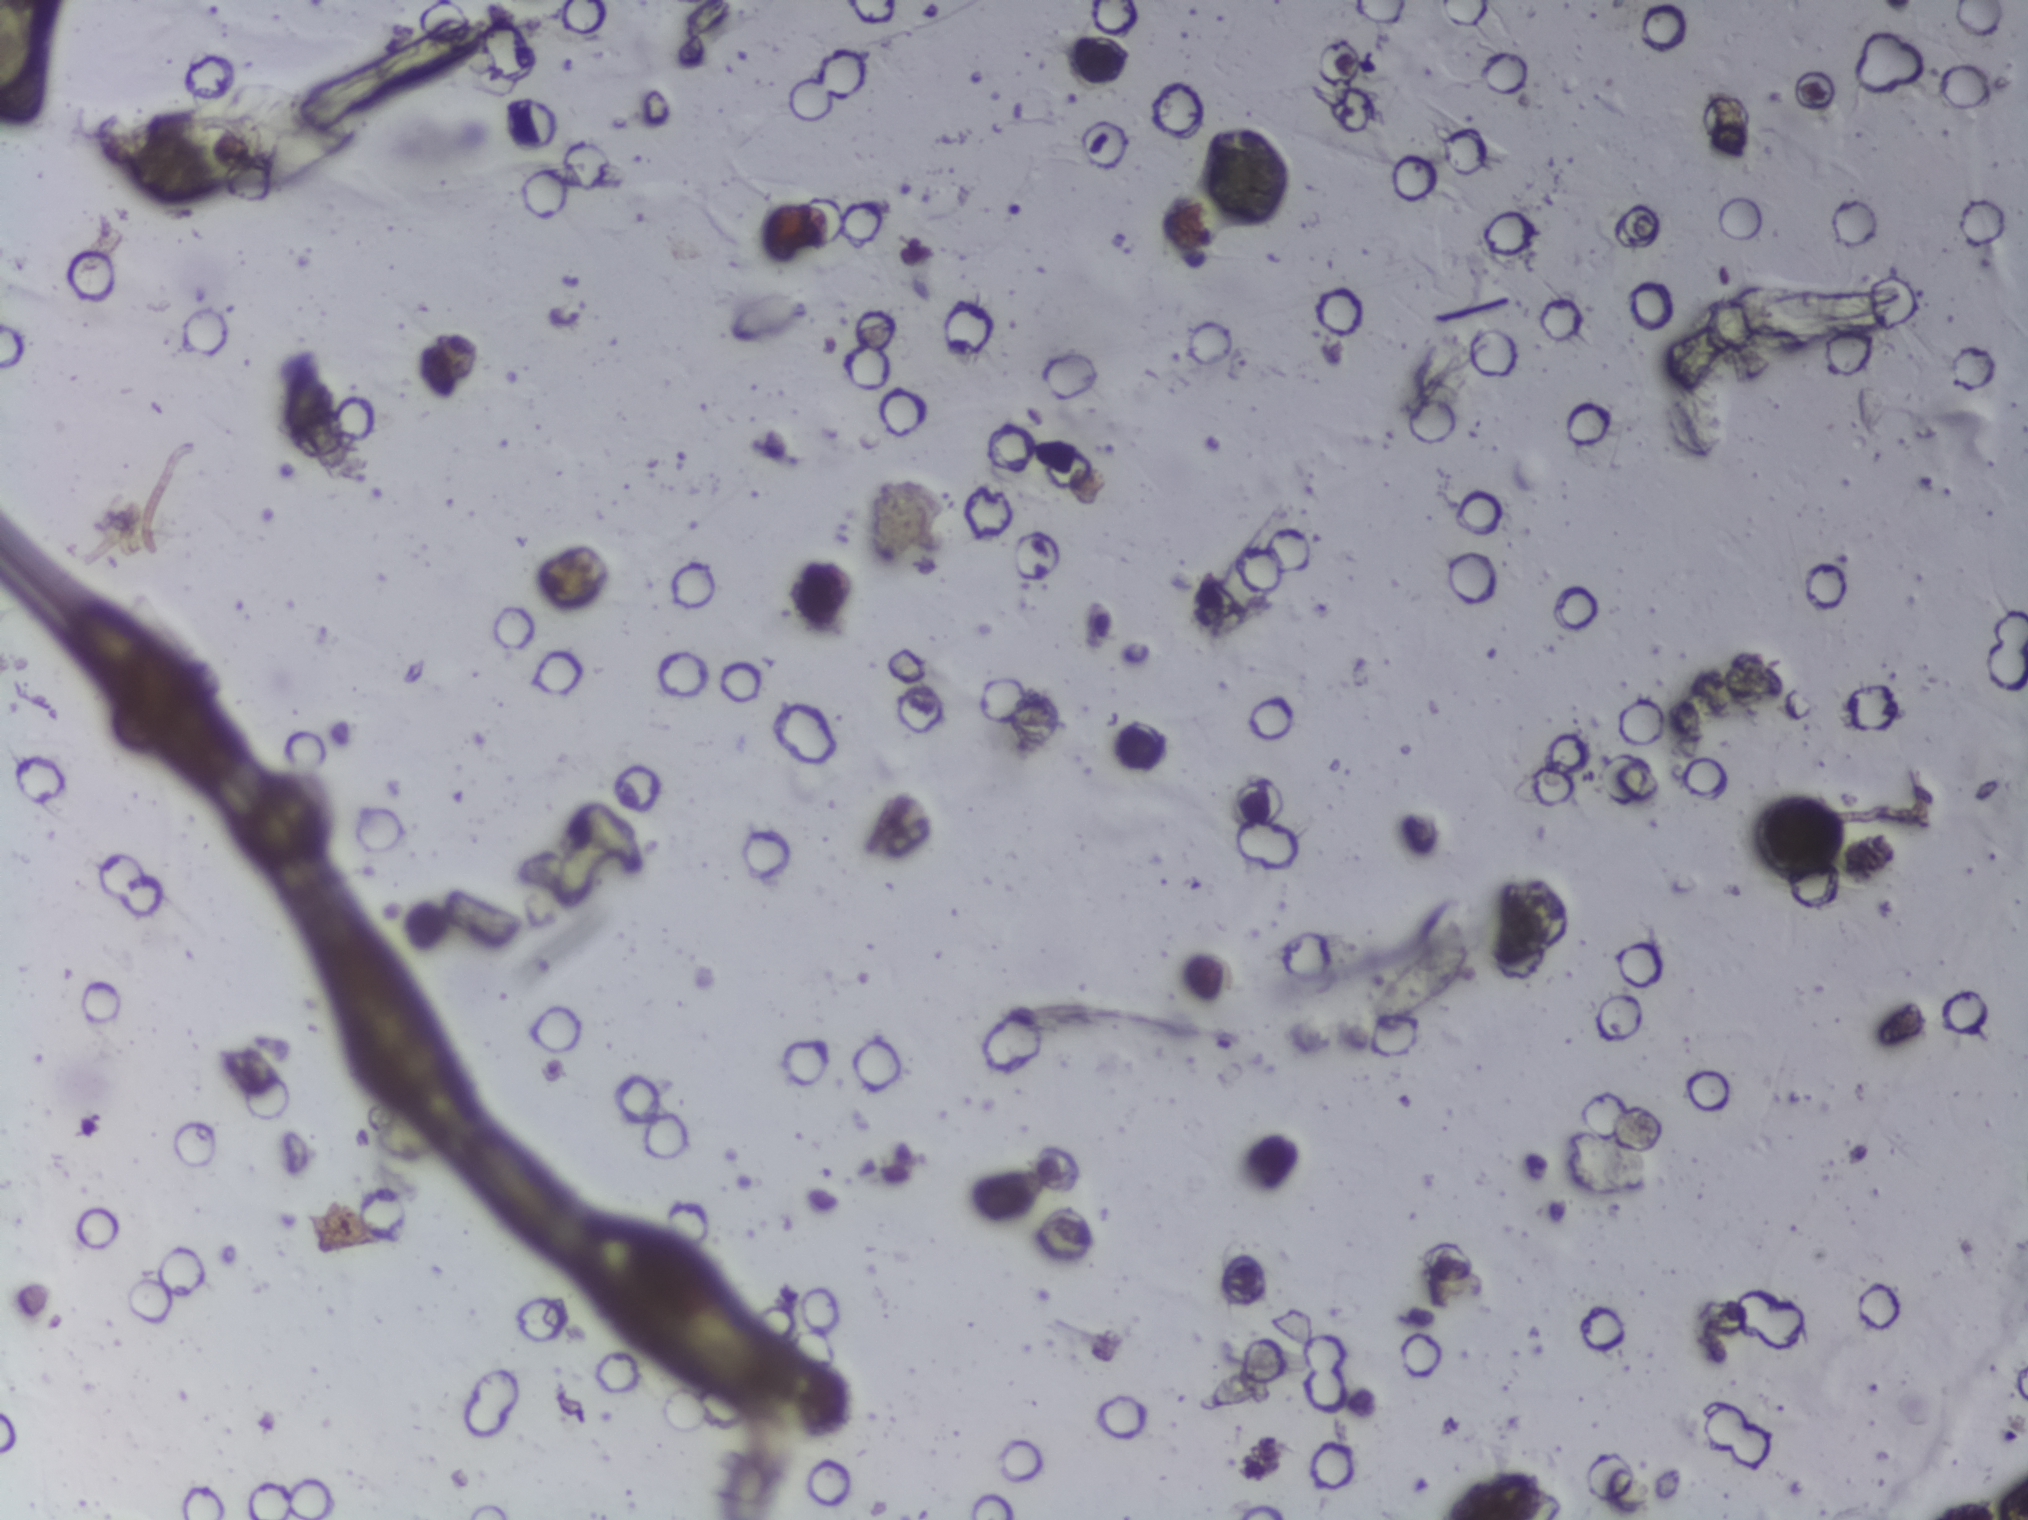
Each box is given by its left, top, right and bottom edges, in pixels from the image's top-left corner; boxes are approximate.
Schistosoma eggs are outlined in one area of this image: (left=102, top=80, right=367, bottom=186). About 0.7% of the image's pixels are marked (the marked pixels themselves, not the box around them). Eggs that touch can end up inside the same outlined area.
Photomicrograph of a urine filtration membrane, 4× objective.